Photomicrograph of a urine filtration membrane, 4× objective.
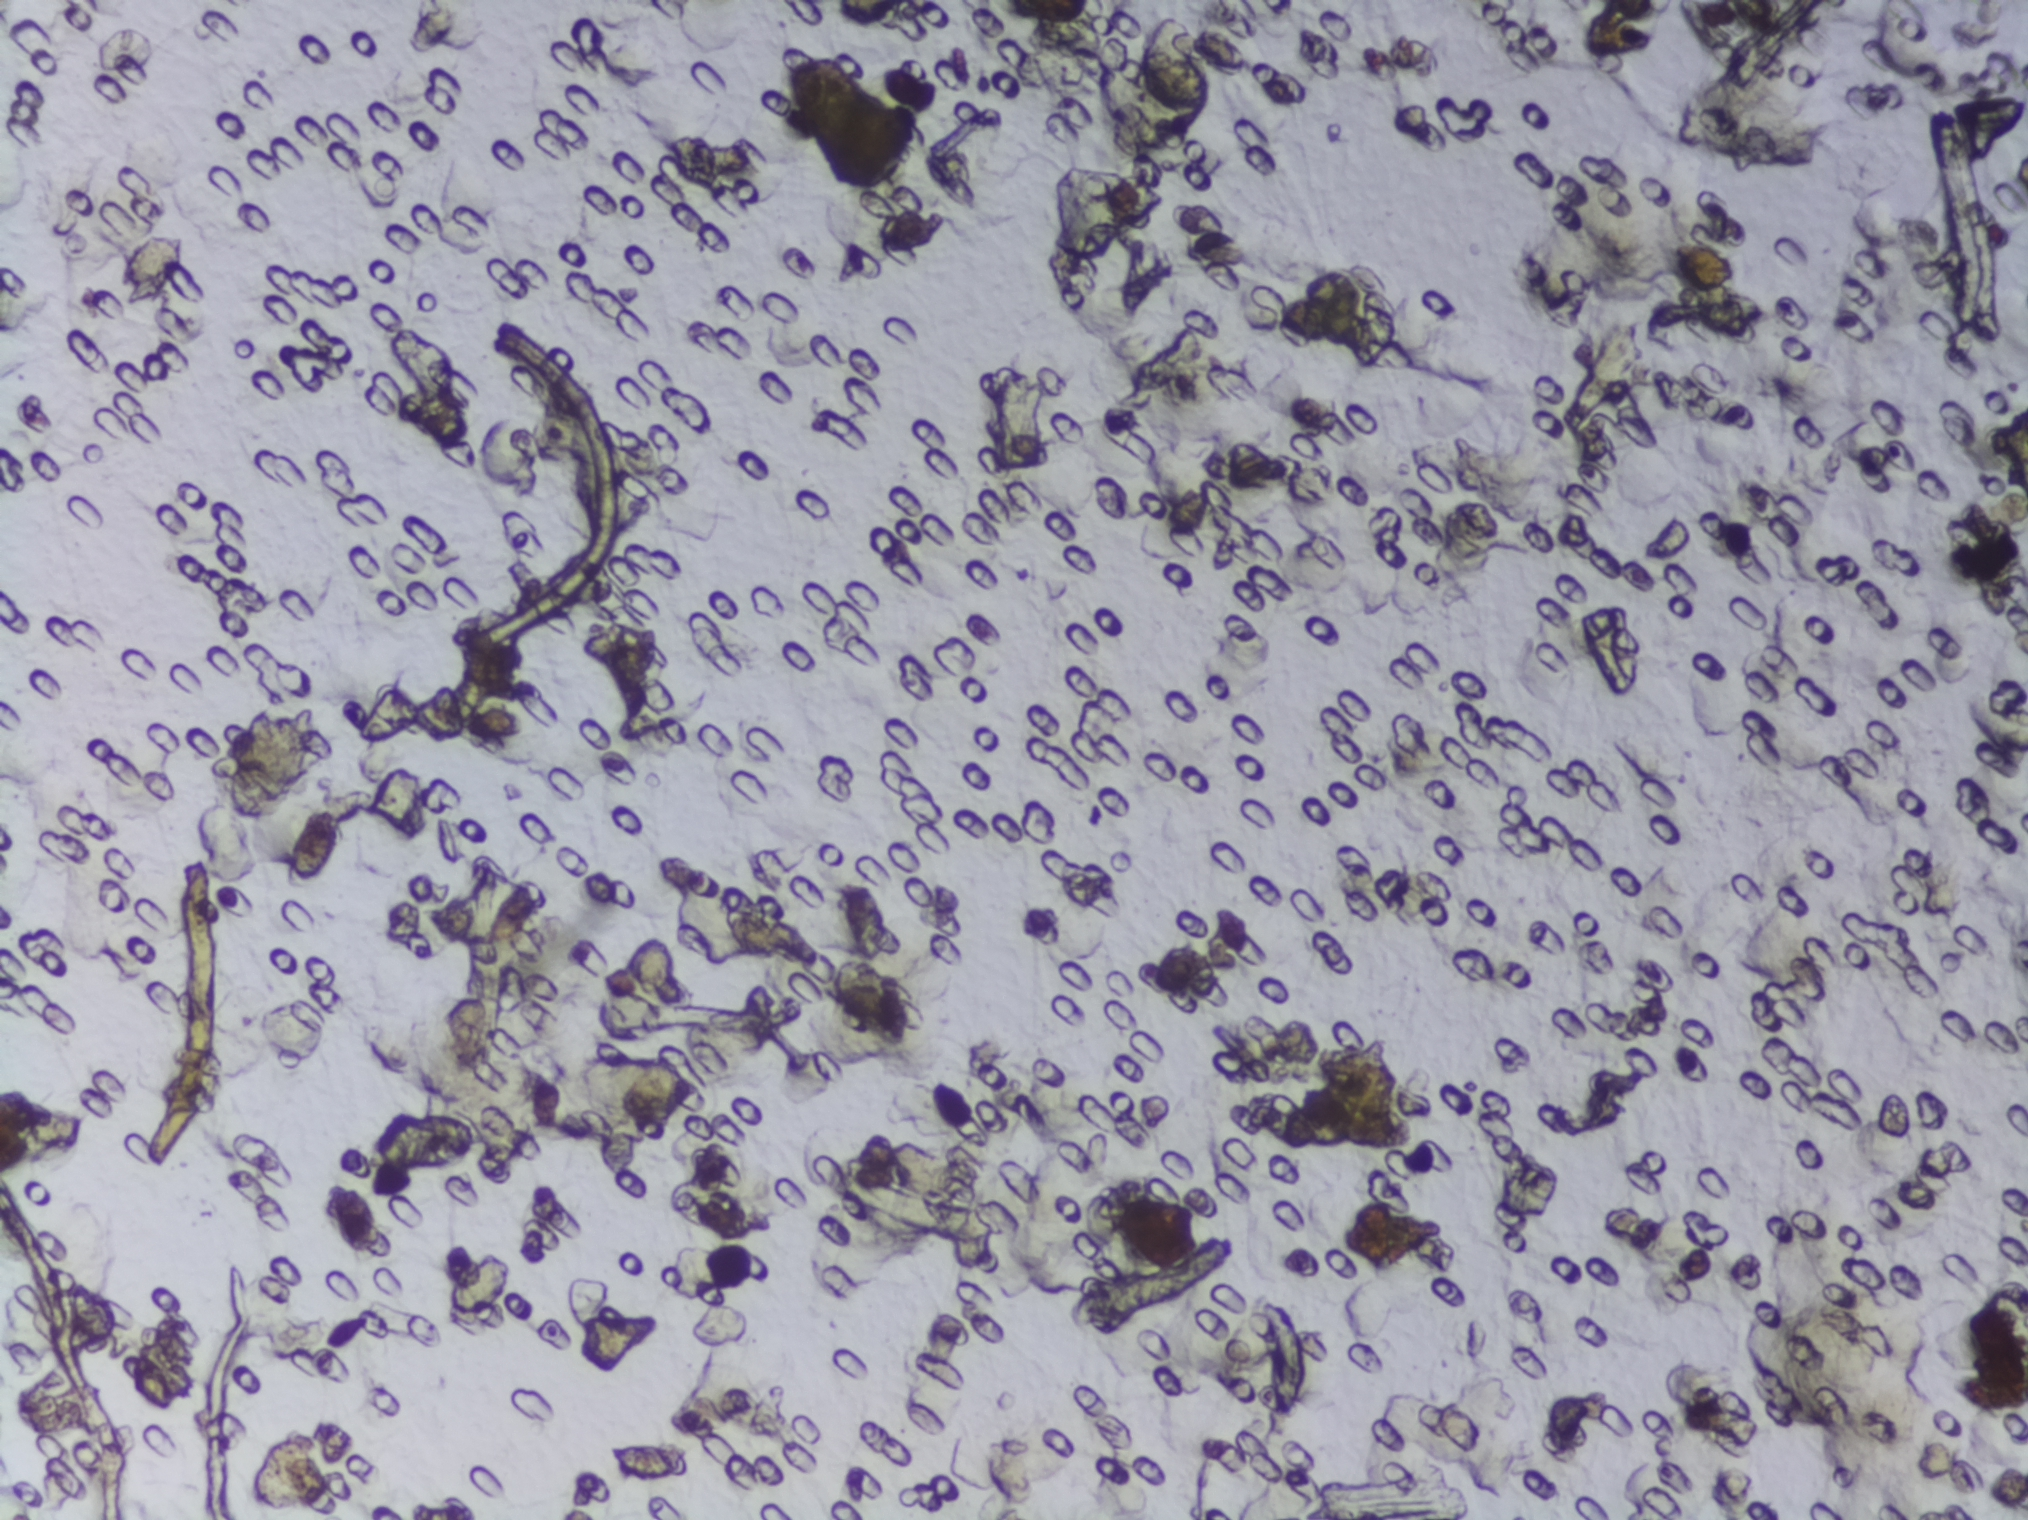
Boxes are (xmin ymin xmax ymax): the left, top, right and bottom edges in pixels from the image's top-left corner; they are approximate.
The expert annotation outlines no Schistosoma egg in this image.